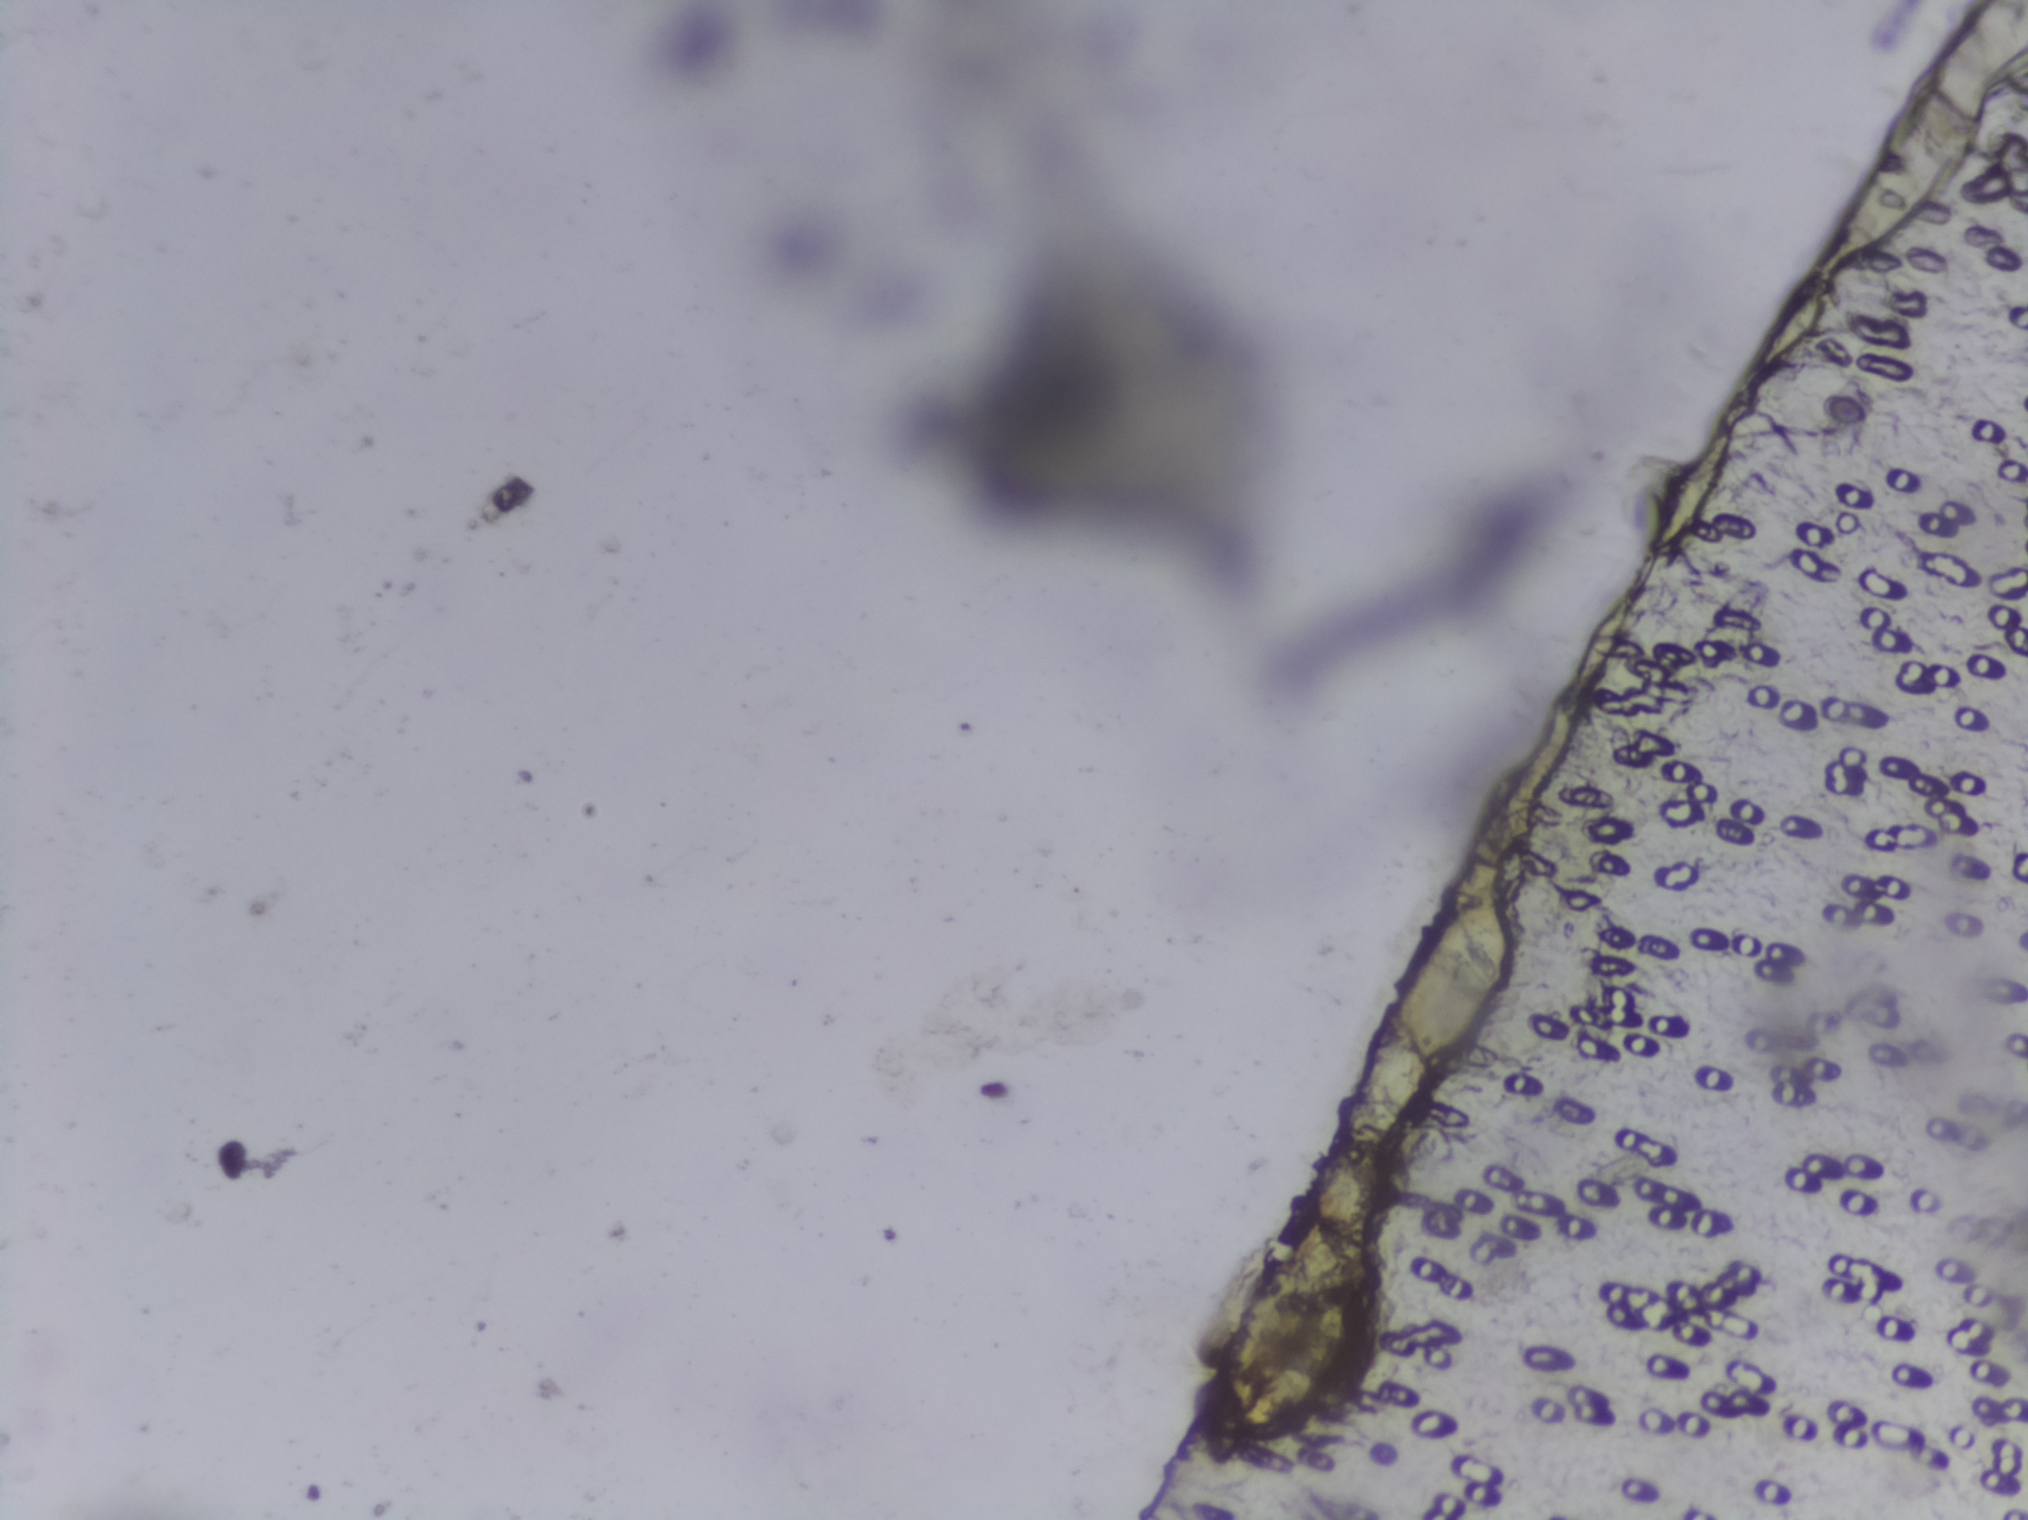
Urine filtration membrane under a 4× objective, photographed by an automated digital microscope.
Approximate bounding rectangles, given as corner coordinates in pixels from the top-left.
The expert annotation outlines no Schistosoma egg in this image.